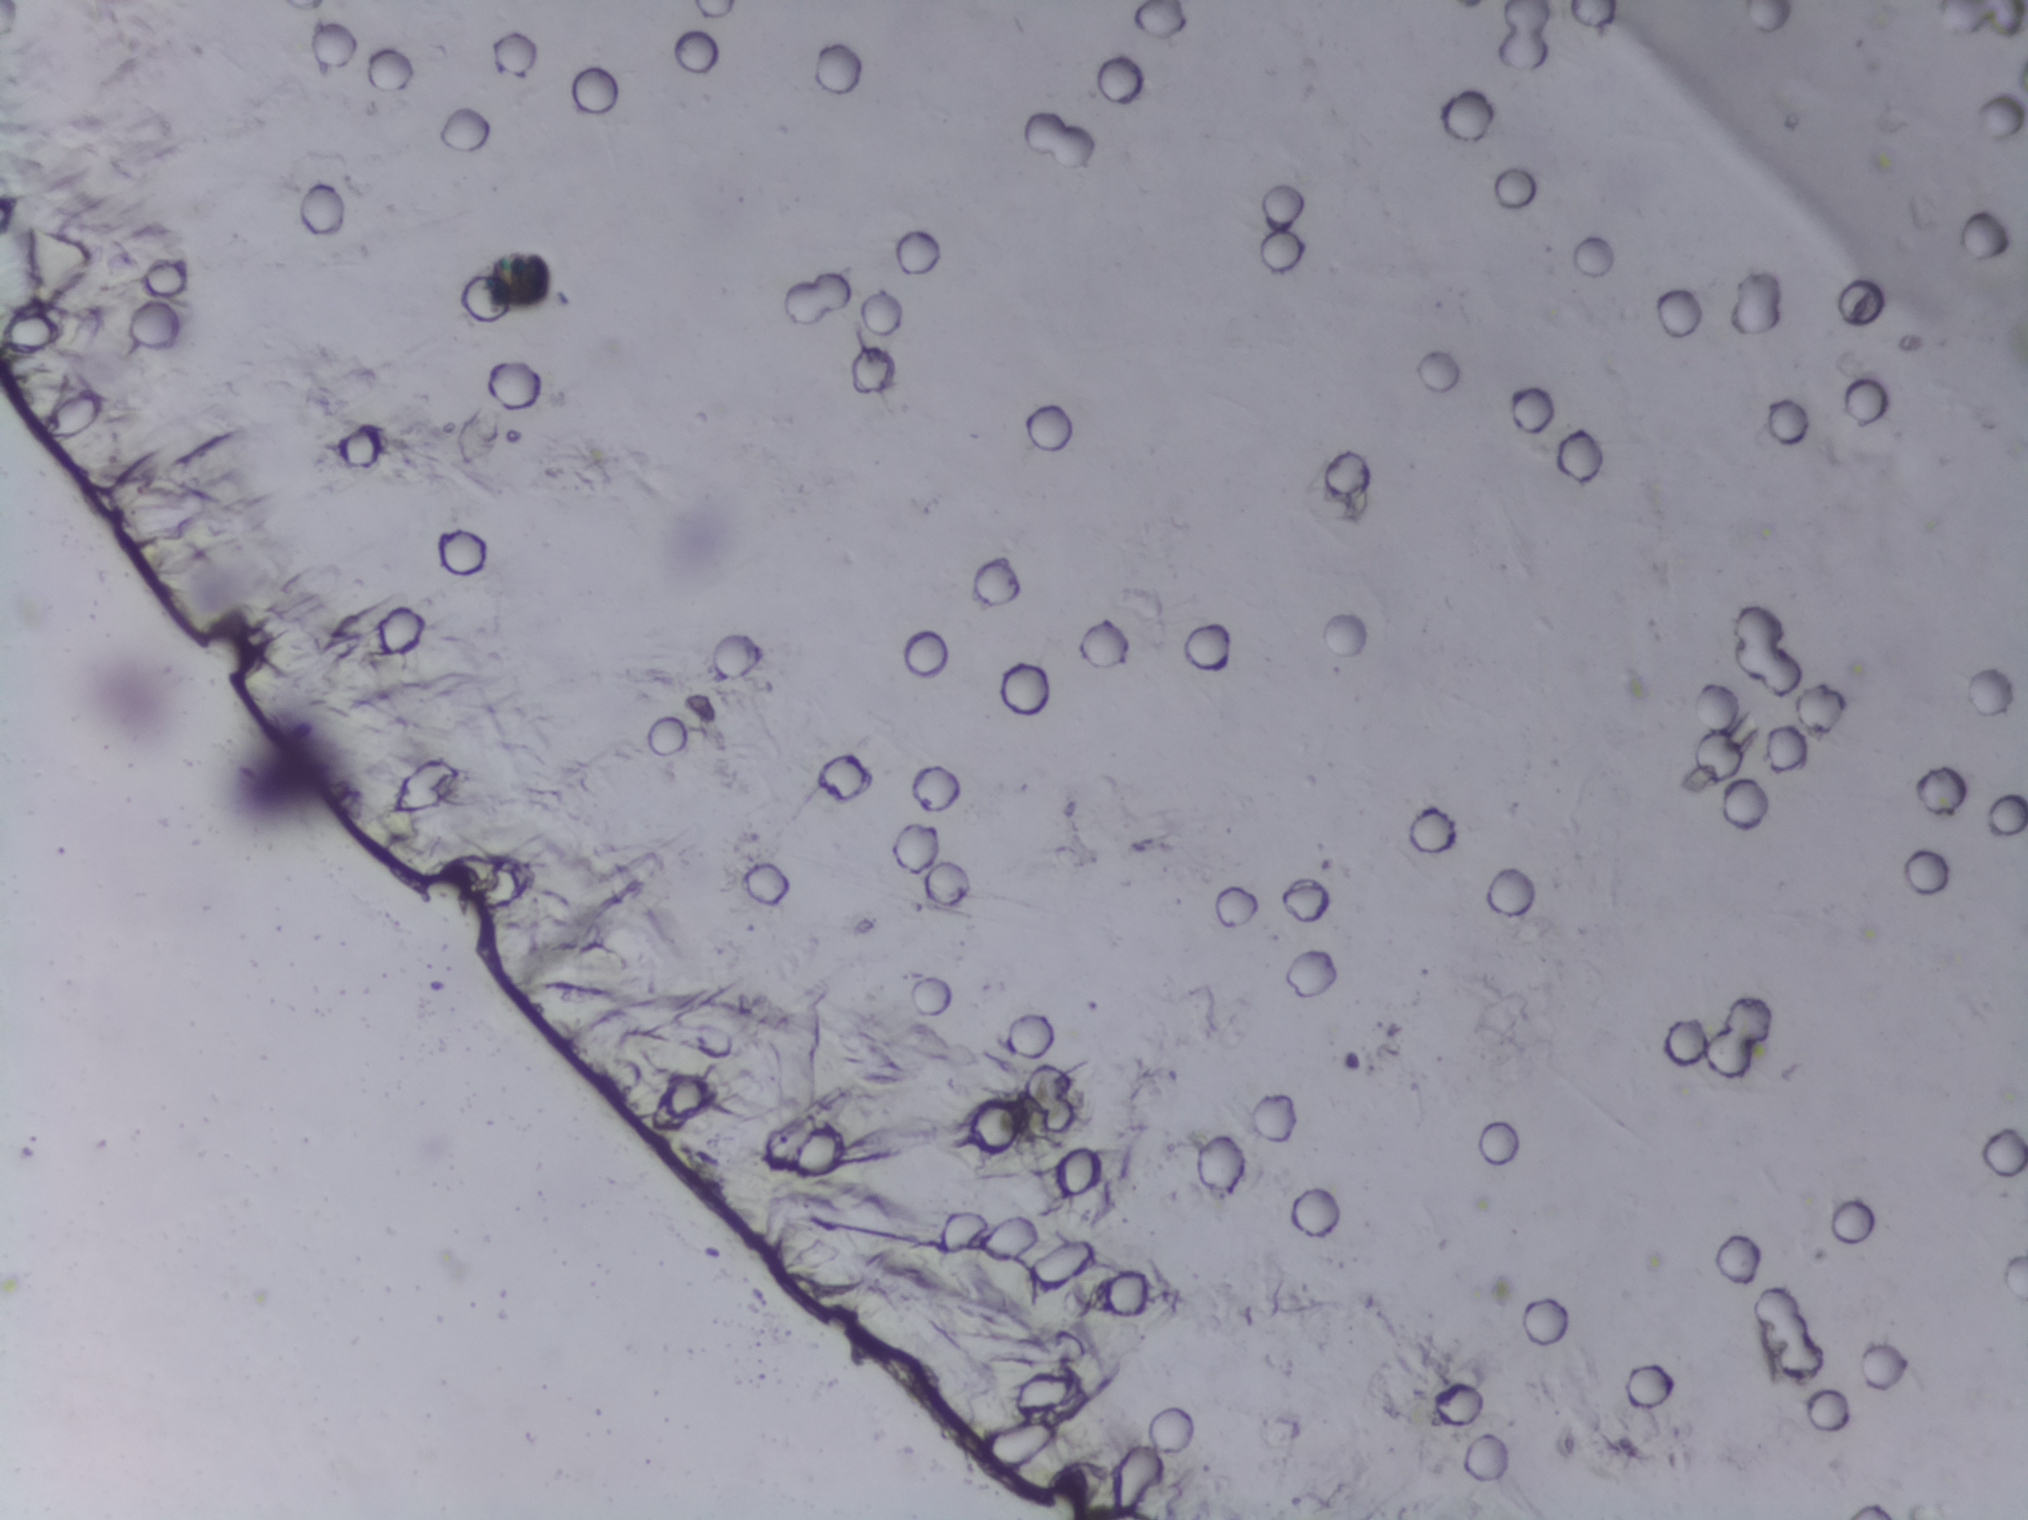
Urine filtration membrane under a 4× objective, photographed by an automated digital microscope.
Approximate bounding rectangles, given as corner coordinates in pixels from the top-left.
Schistosoma eggs: none outlined.